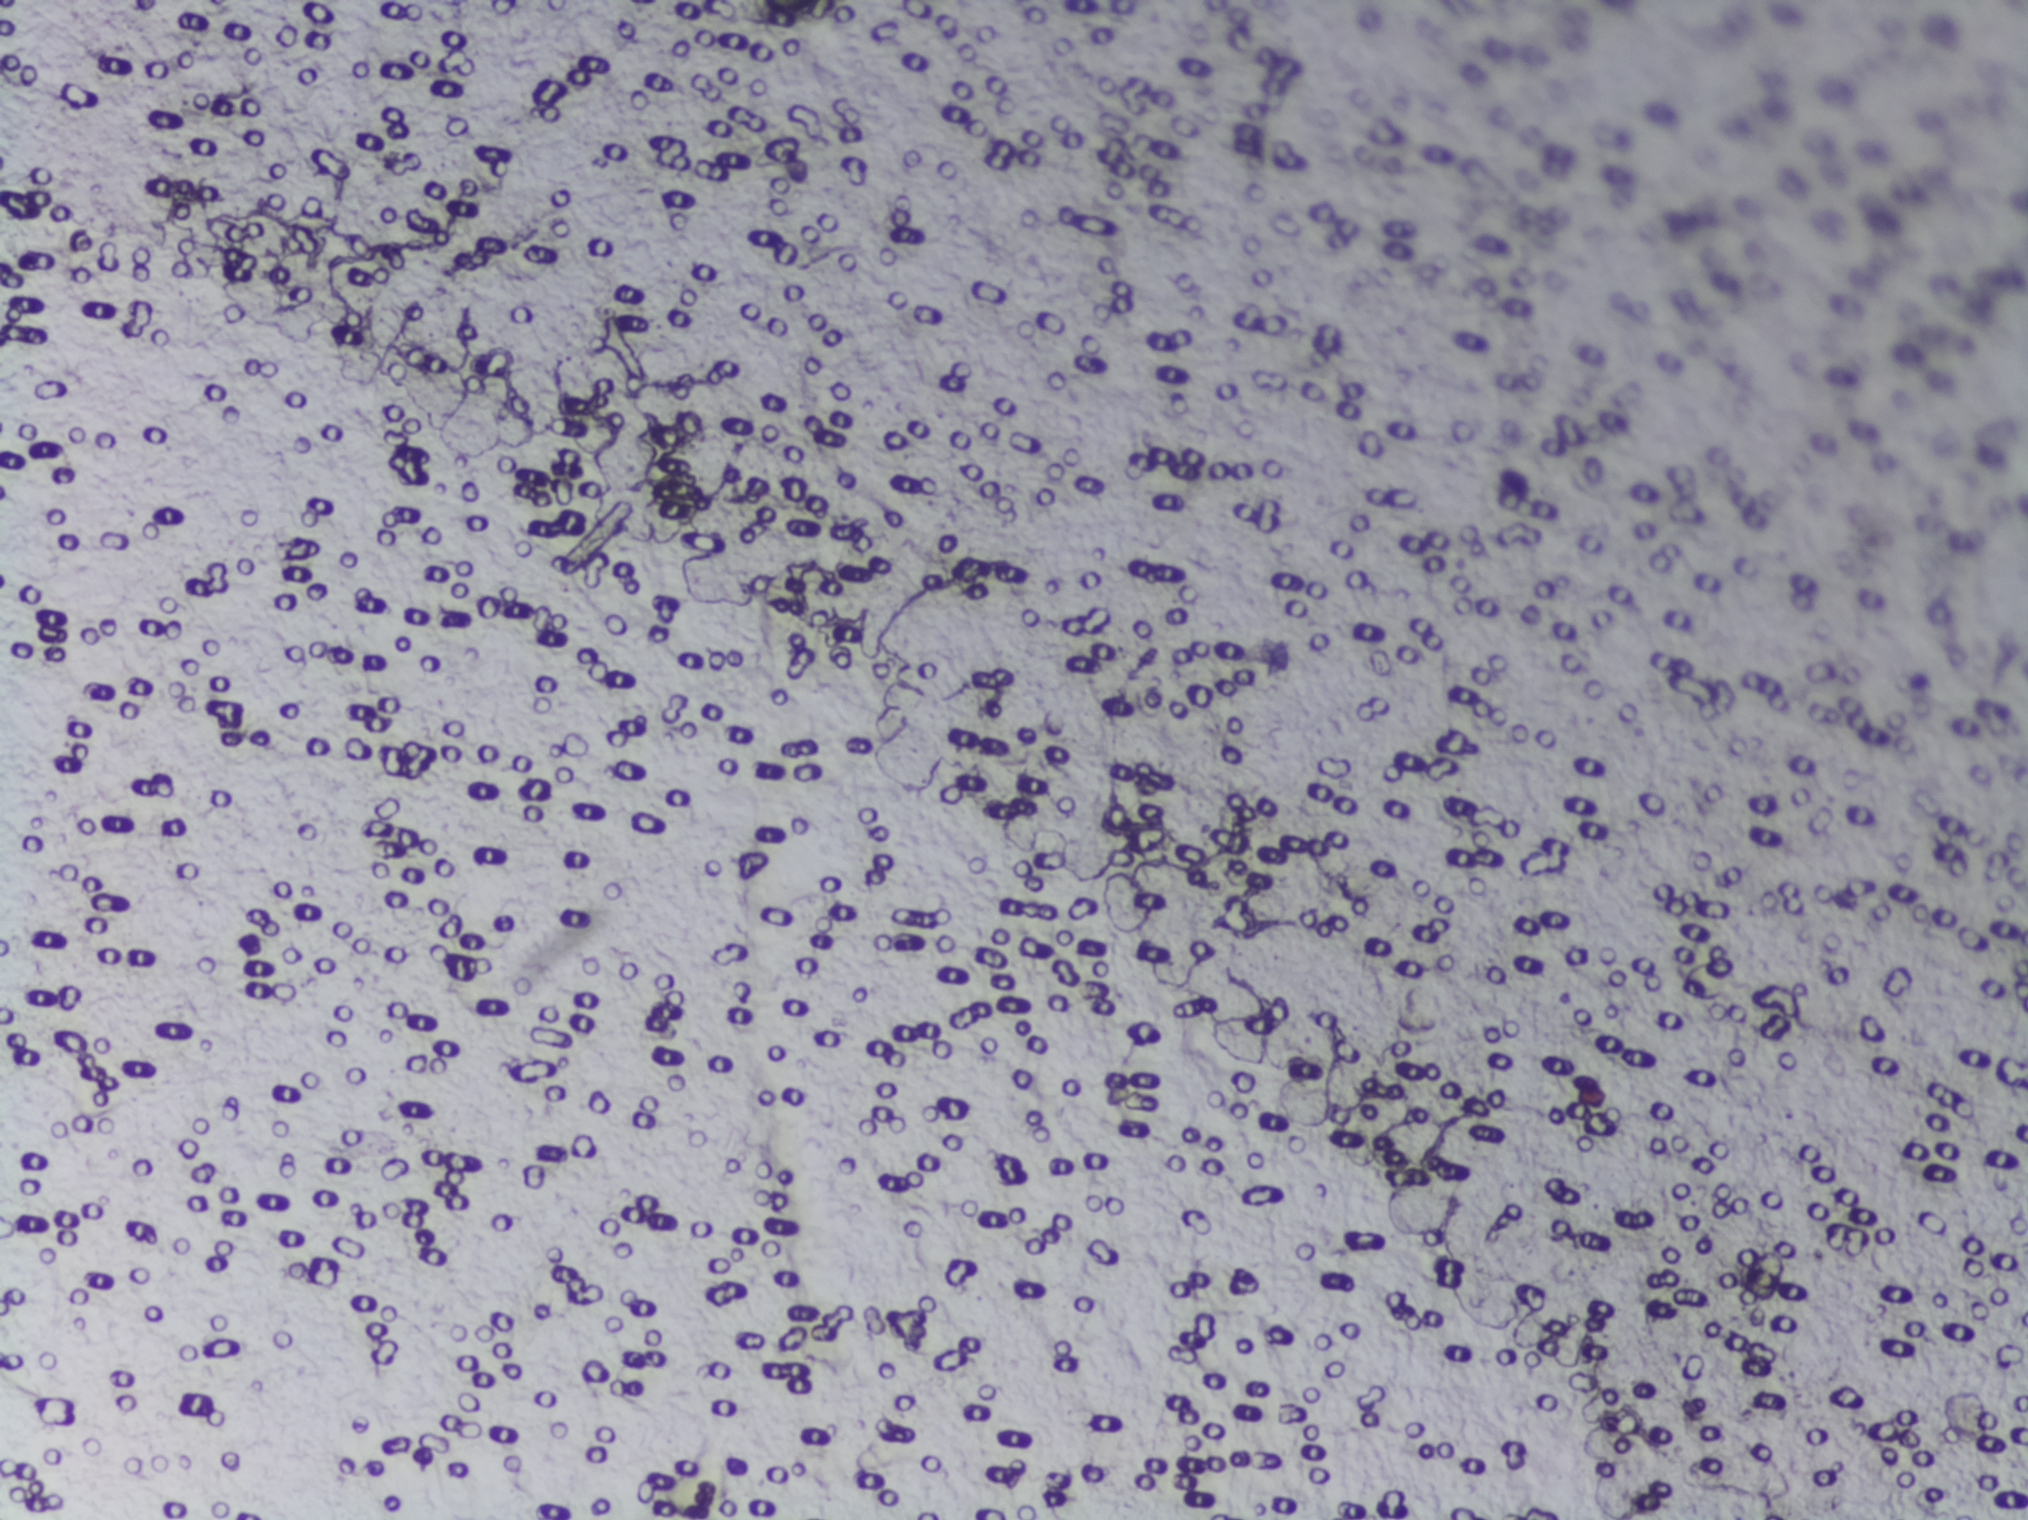
One field of view of a urine filter membrane, 4× objective, 2028 × 1520 pixels.
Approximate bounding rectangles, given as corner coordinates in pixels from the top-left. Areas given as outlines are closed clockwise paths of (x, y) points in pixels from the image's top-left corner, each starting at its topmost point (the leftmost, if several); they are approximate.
Schistosoma eggs: none outlined.